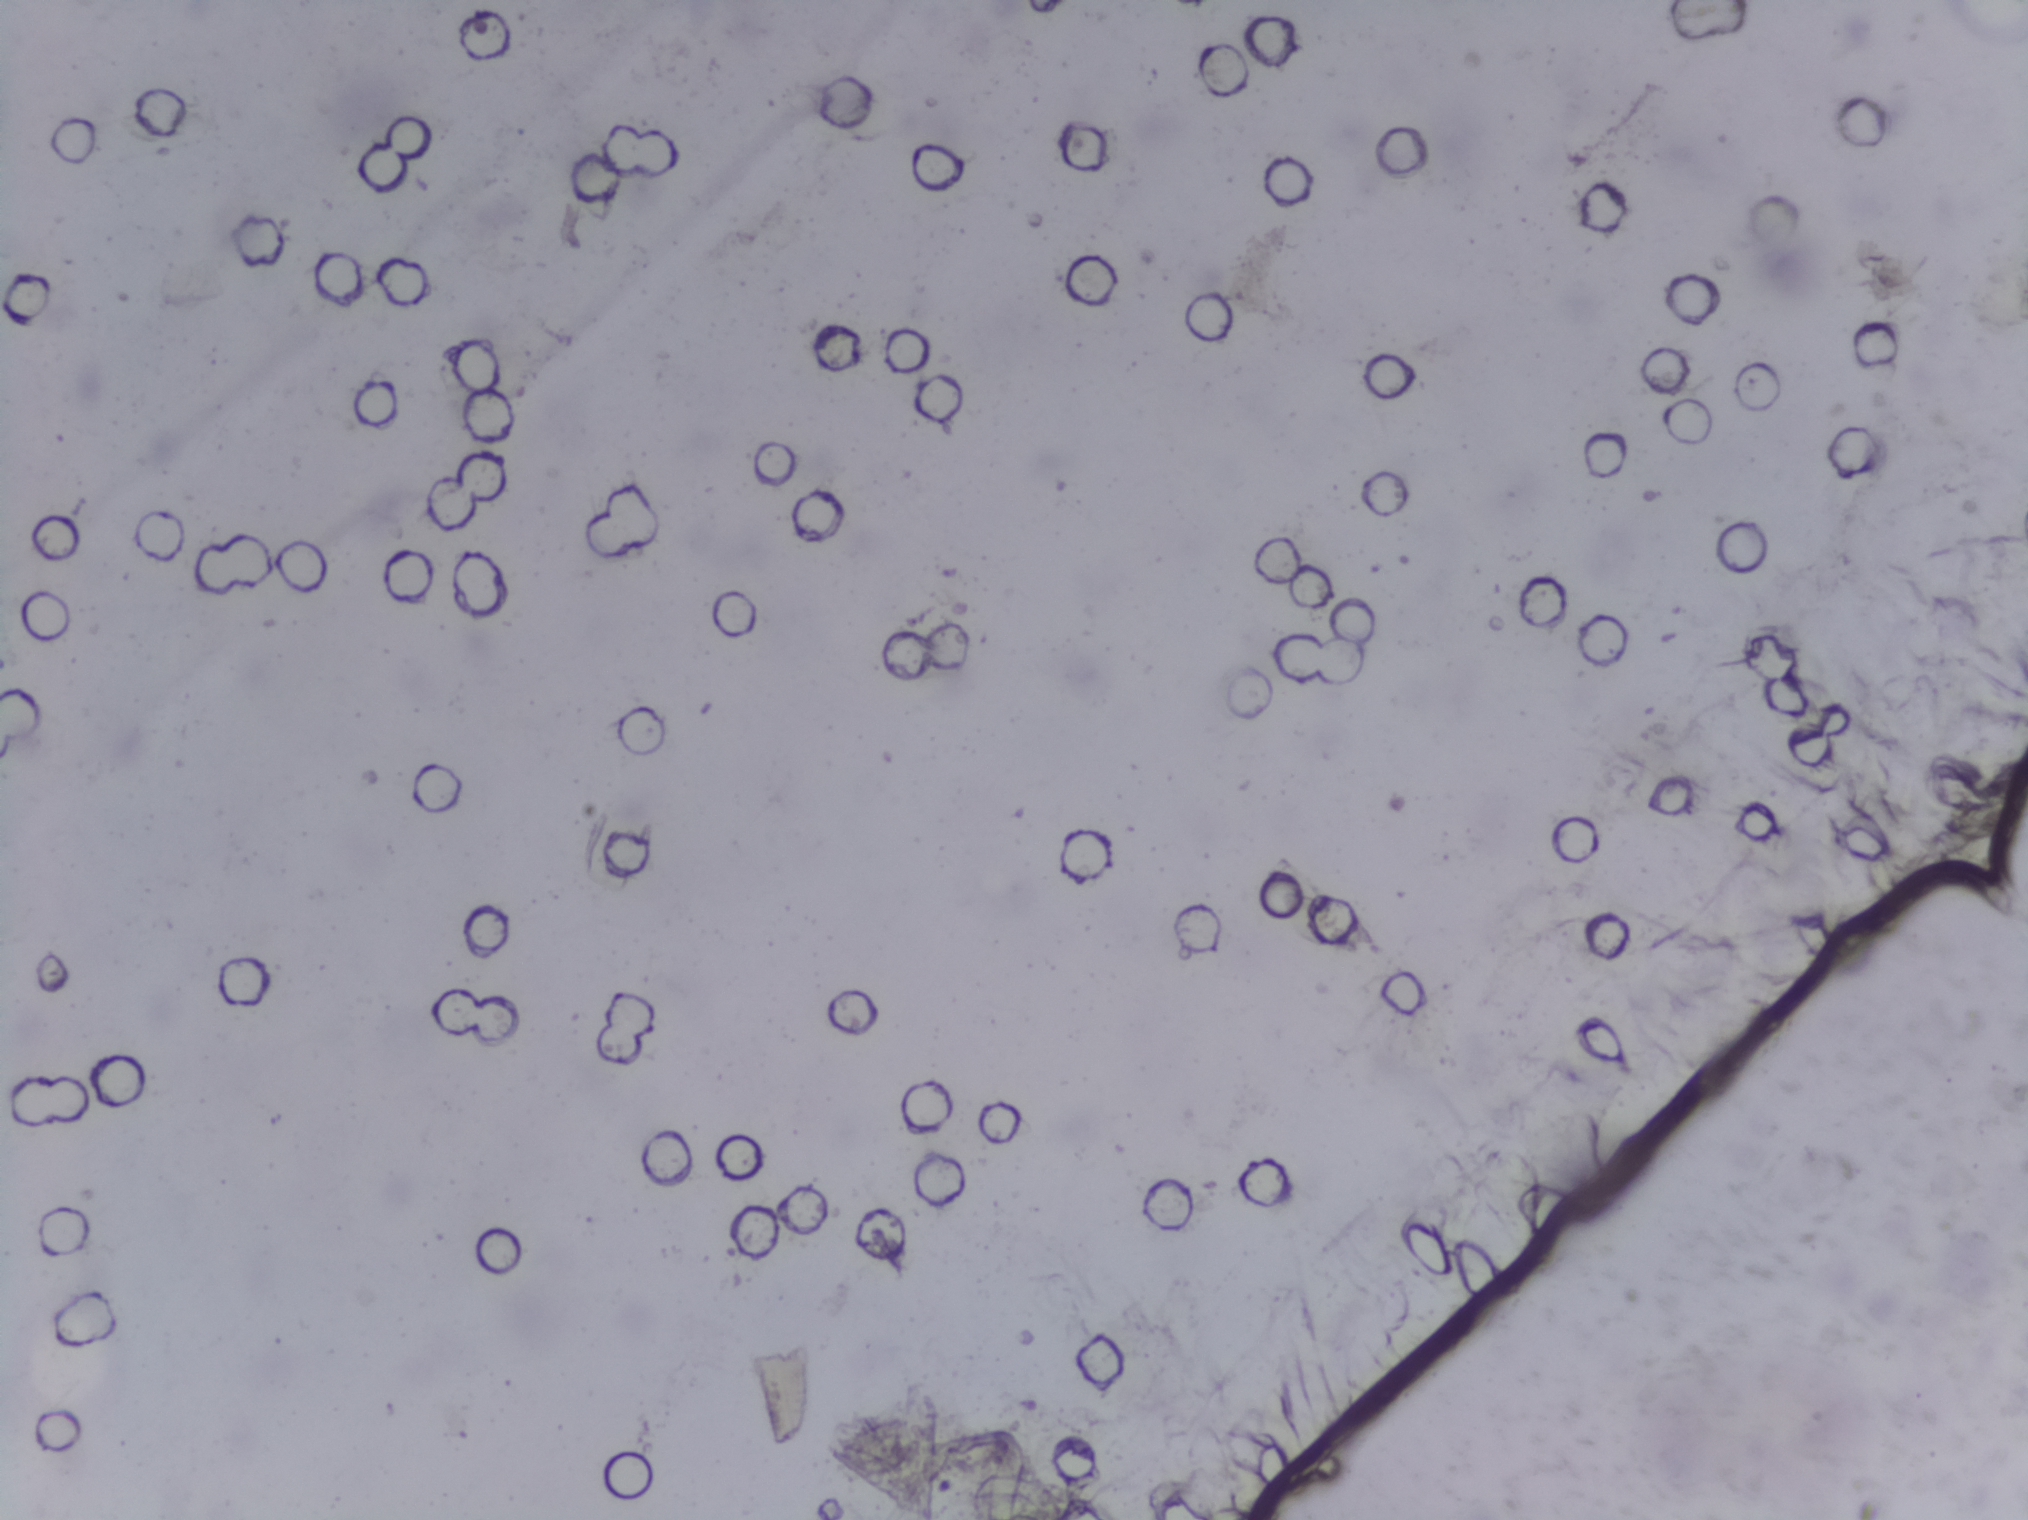
Photomicrograph of a urine filtration membrane, 4× objective.
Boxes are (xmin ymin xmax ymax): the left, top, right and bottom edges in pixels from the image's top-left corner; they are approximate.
Schistosoma eggs: none outlined.